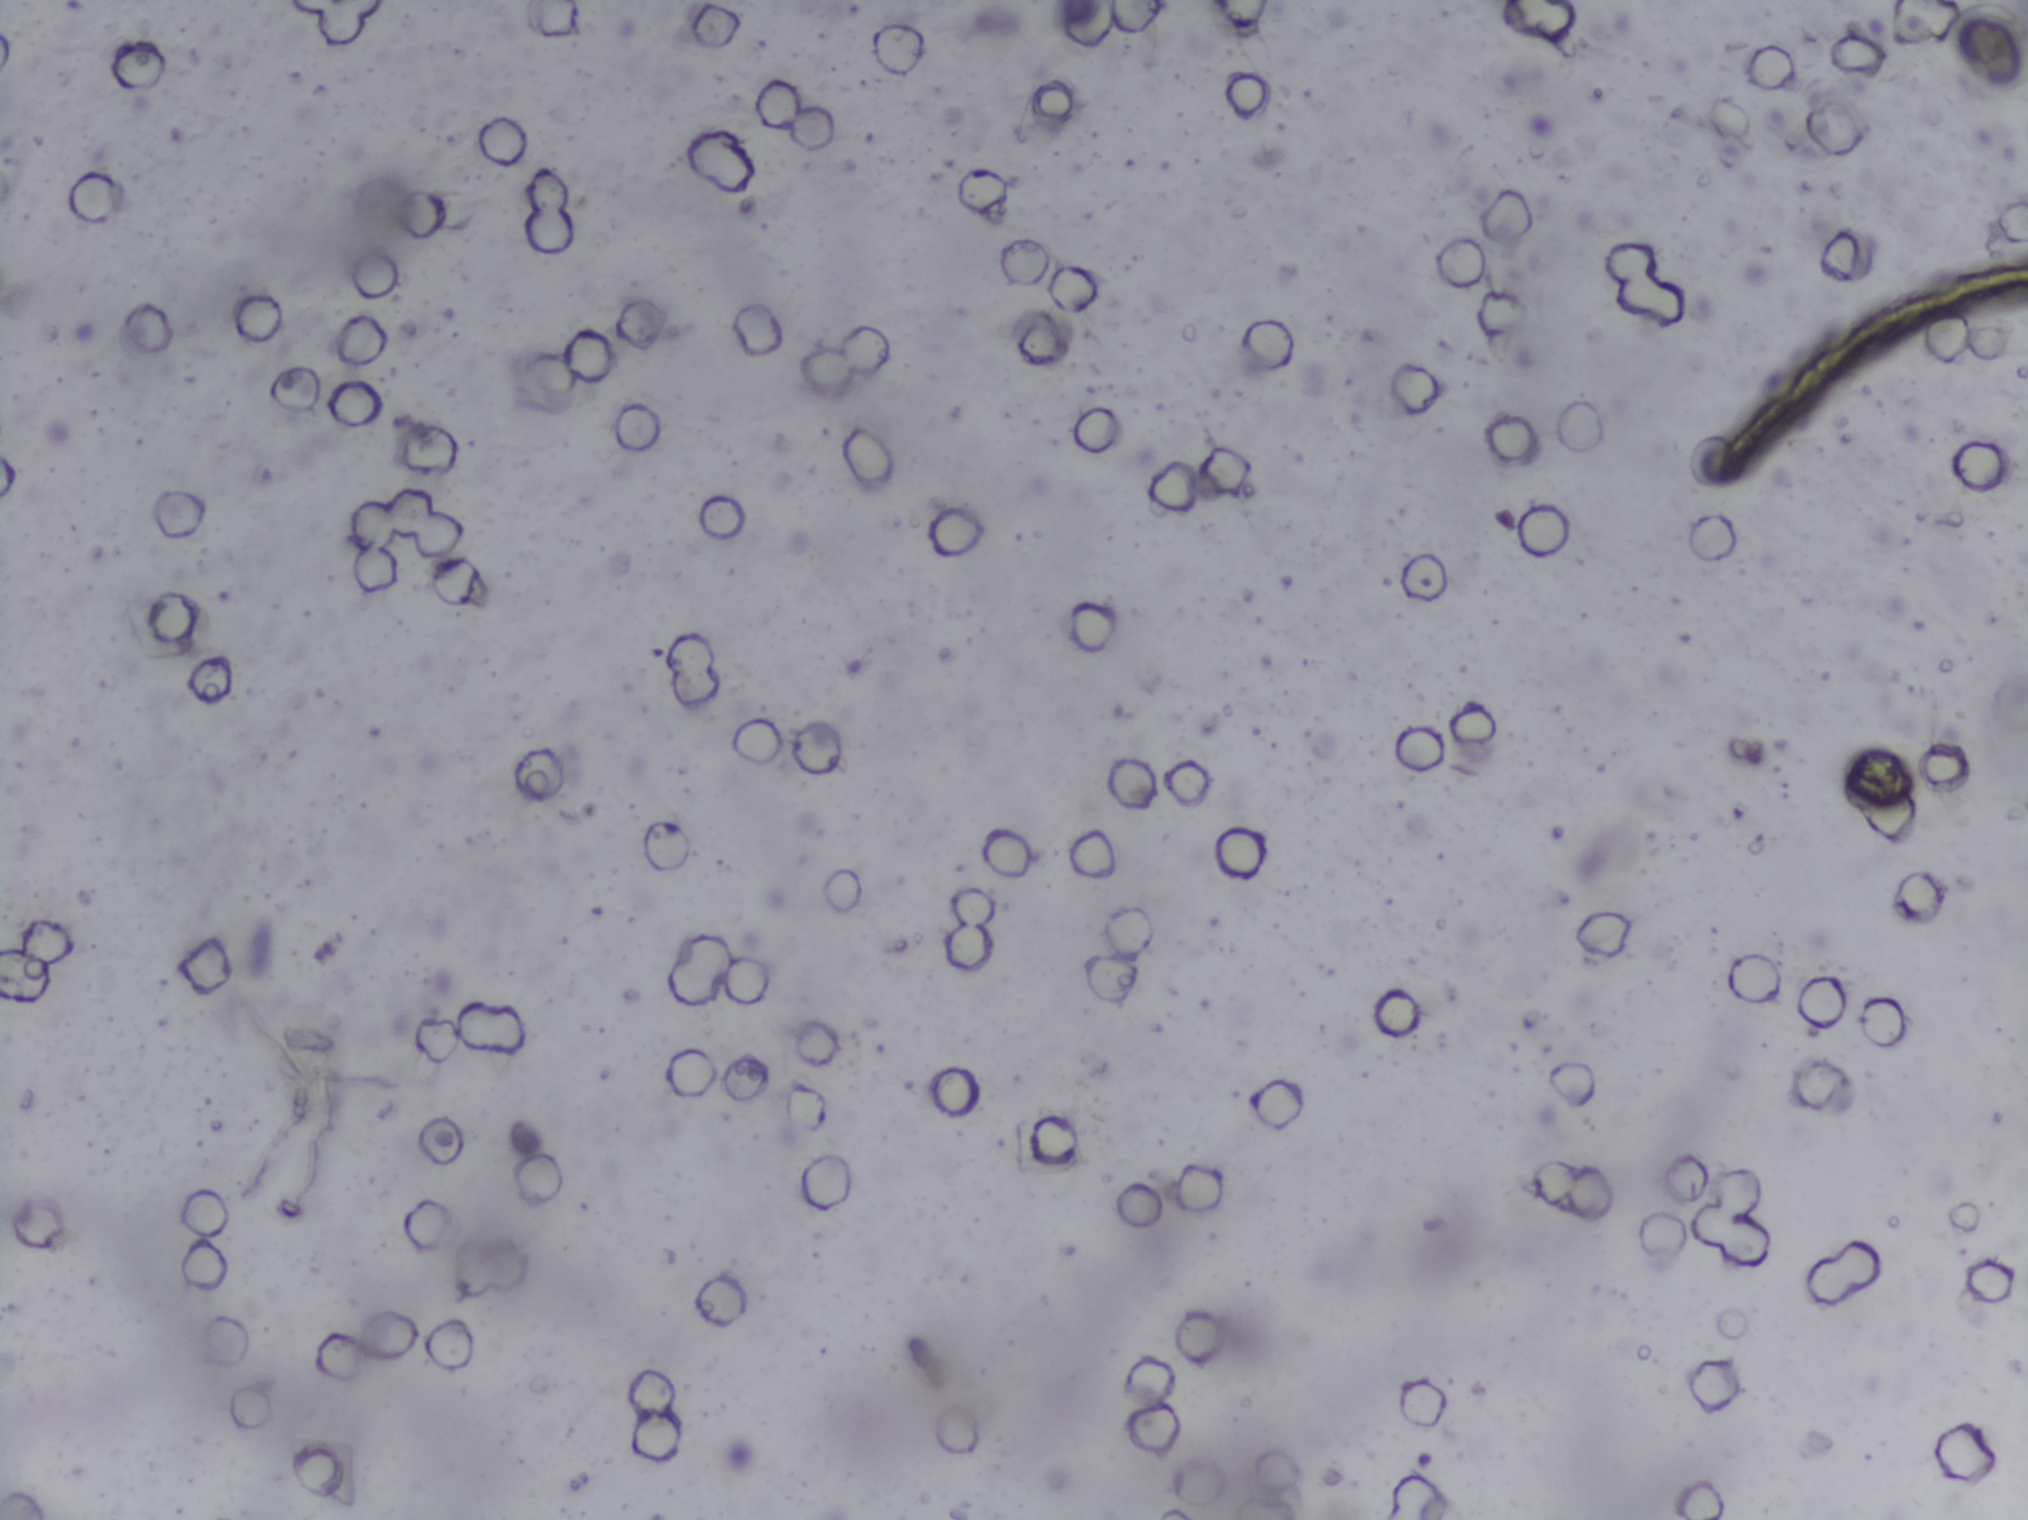
Photomicrograph of a urine filtration membrane, 4× objective.
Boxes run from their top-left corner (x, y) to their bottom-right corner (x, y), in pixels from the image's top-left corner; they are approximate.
The expert annotation outlines no Schistosoma egg in this image.